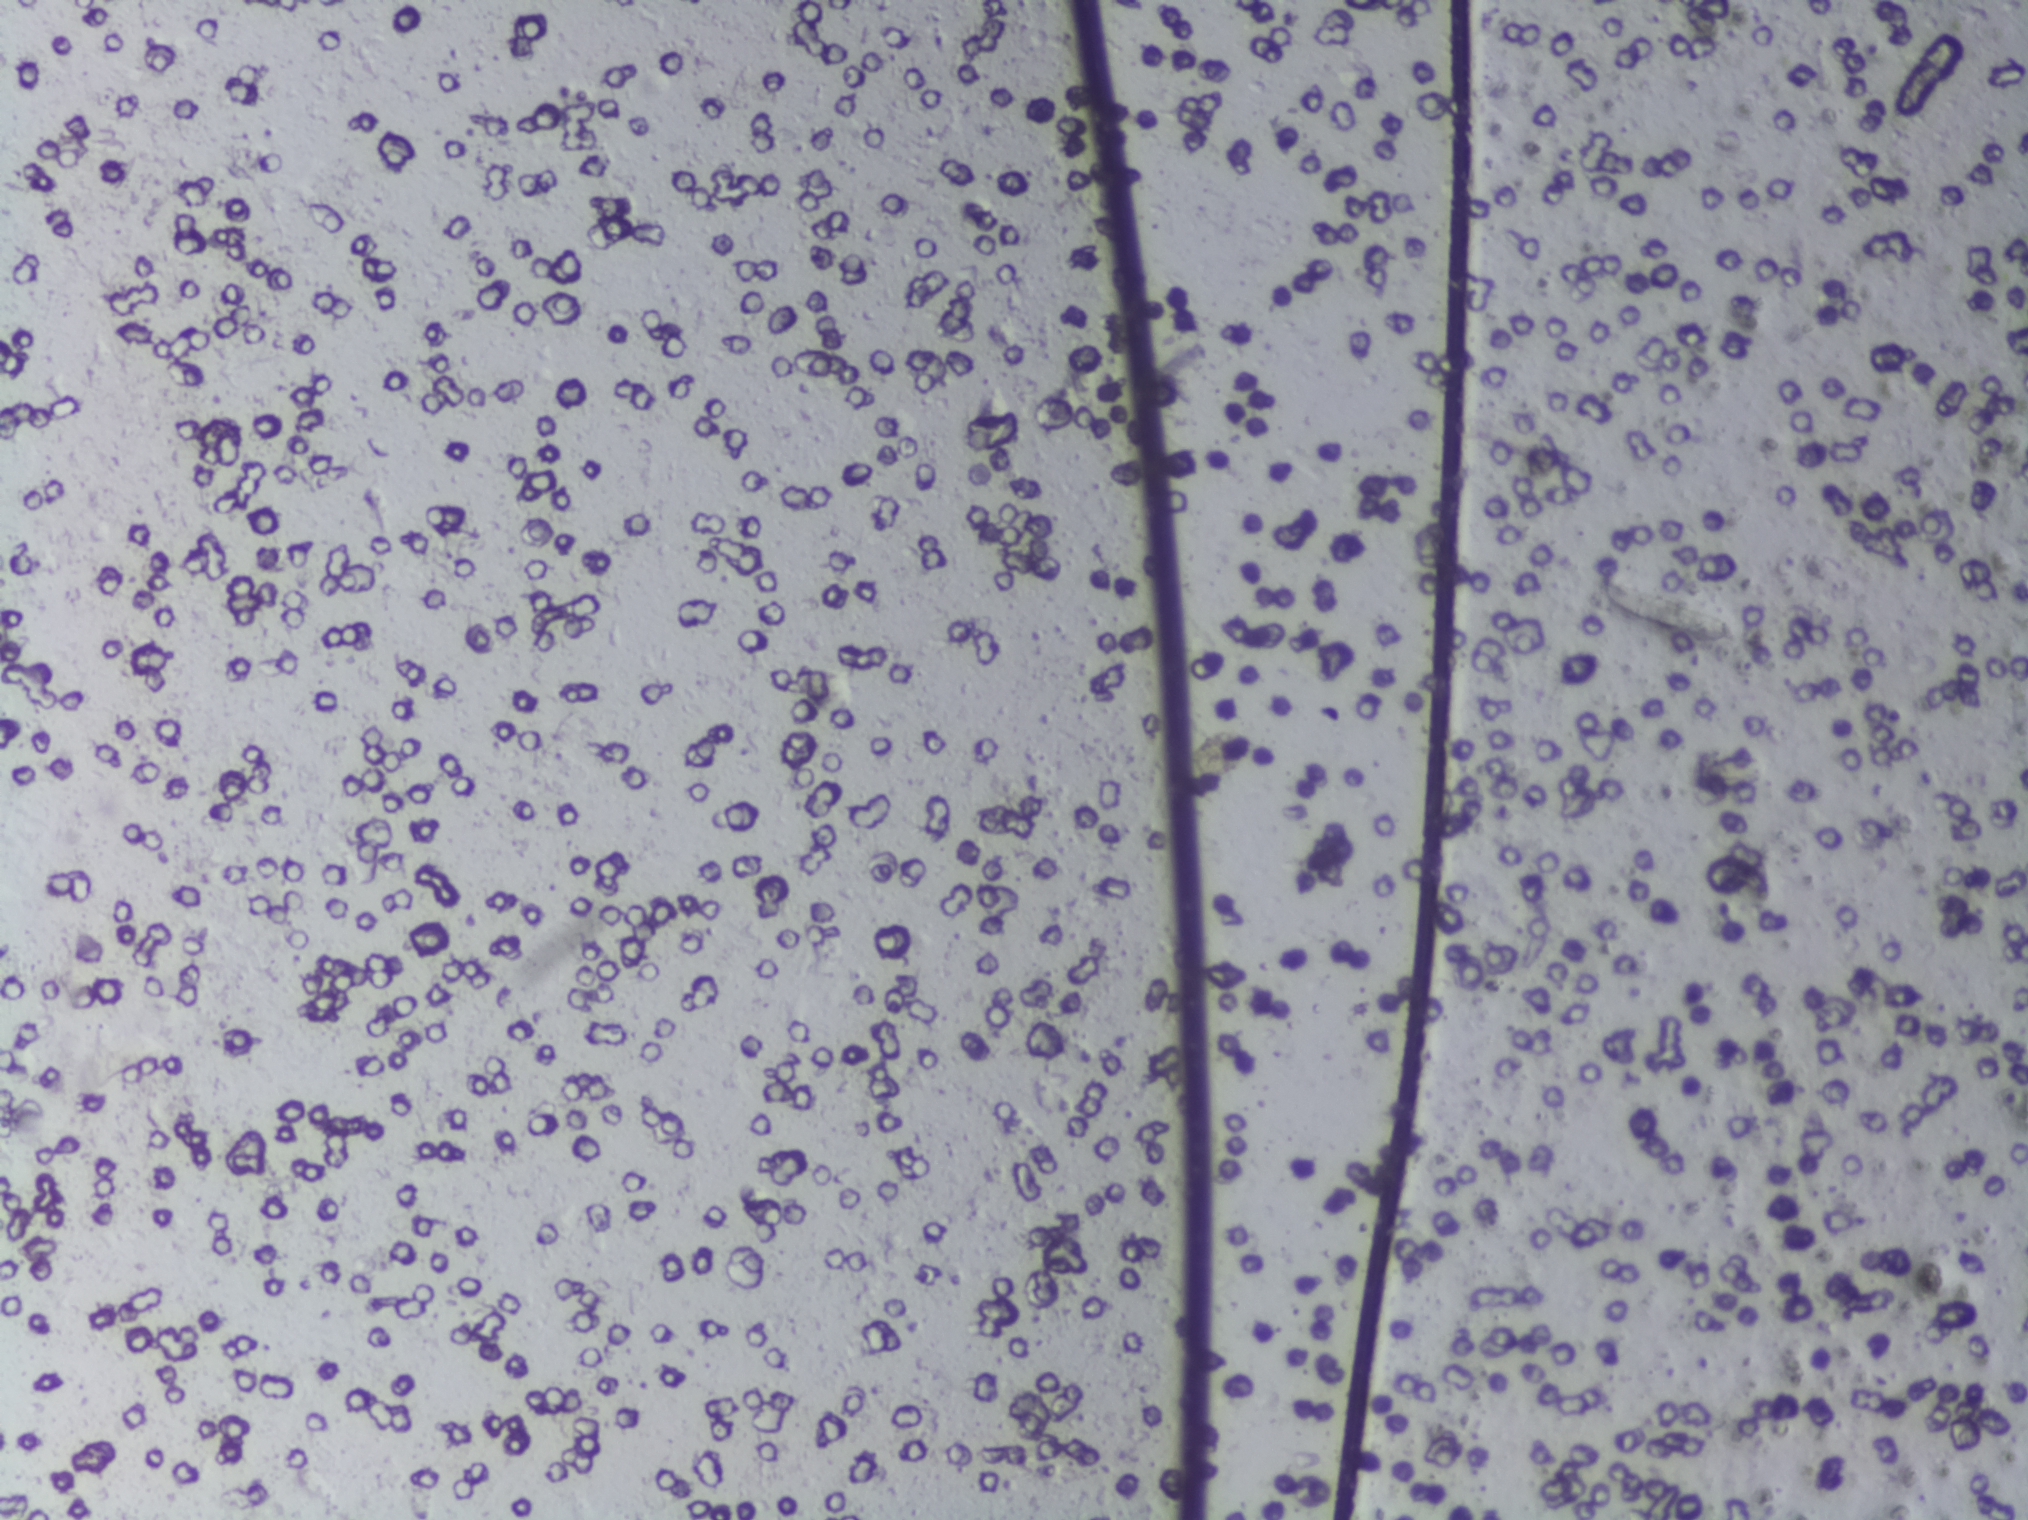
Photomicrograph of a urine filtration membrane, 4× objective.
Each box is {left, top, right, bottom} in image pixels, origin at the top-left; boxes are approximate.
The expert annotation marks no Schistosoma egg in this field of view.